Photograph from an automated digital microscope: urine filter membrane, 4× objective. The image covers about 1.5 × 1.1 mm of the membrane.
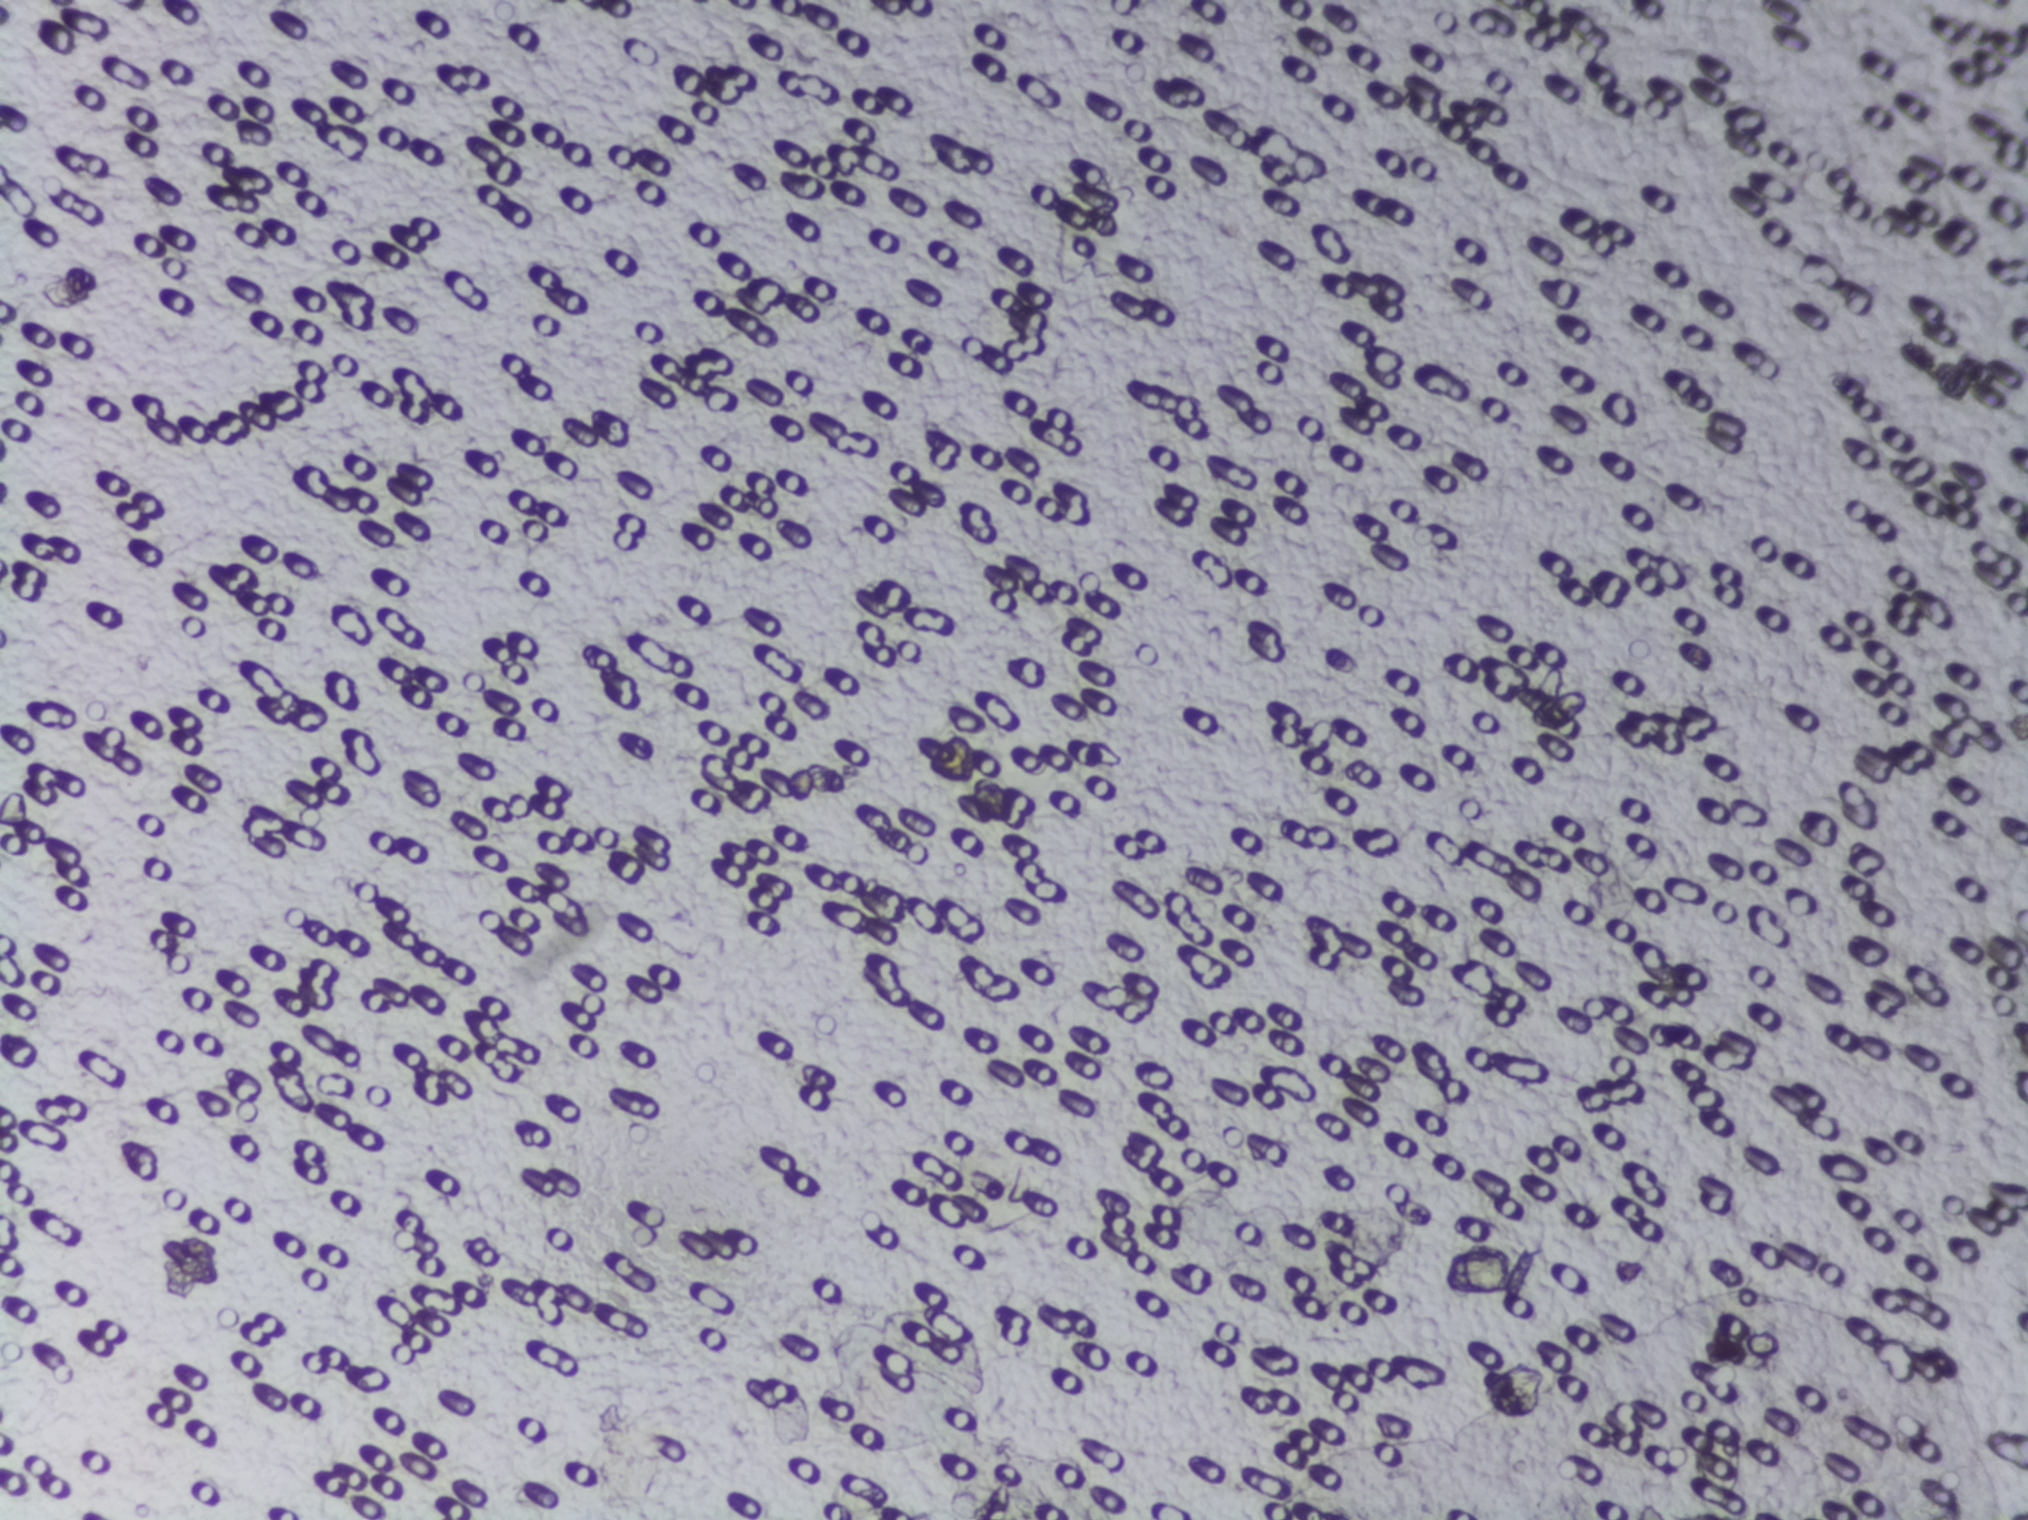
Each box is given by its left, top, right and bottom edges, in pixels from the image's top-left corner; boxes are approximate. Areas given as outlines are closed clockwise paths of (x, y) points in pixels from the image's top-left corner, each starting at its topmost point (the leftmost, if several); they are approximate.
Schistosoma eggs: none outlined.